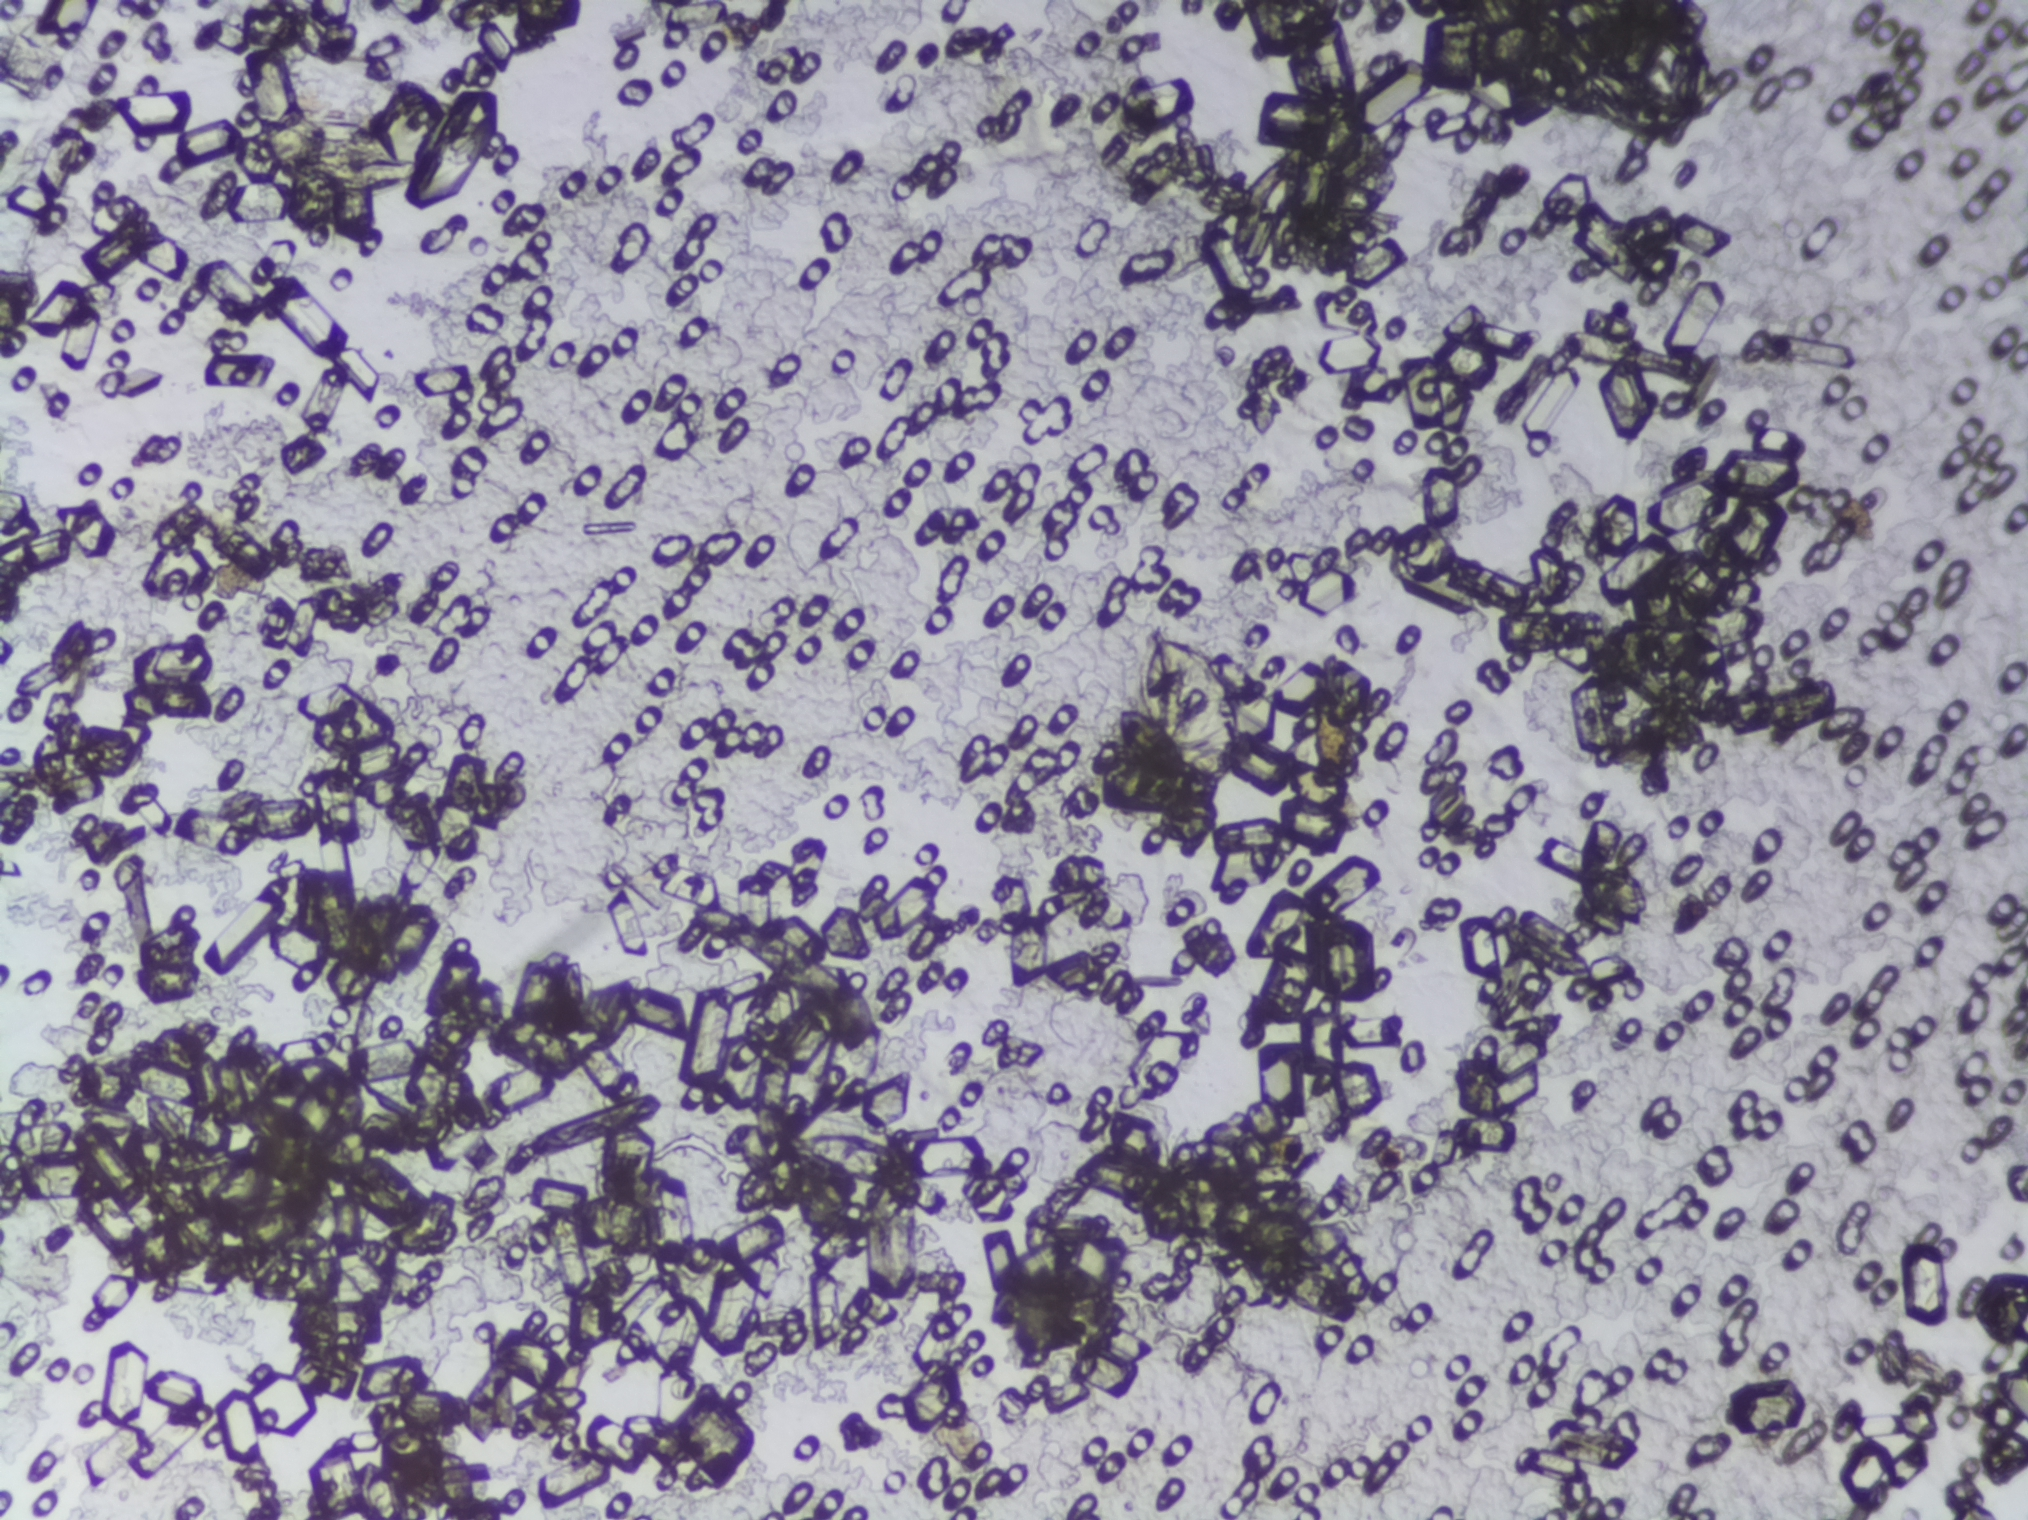
One field of view of a urine filter membrane, 4× objective, 2028 × 1520 pixels.
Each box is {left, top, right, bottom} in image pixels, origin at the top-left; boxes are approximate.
One area of this image is outlined as Schistosoma eggs: {1135, 624, 1242, 788}. About 0.4% of the image's pixels are marked (the marked pixels themselves, not the box around them). Eggs that touch can end up inside the same outlined area.